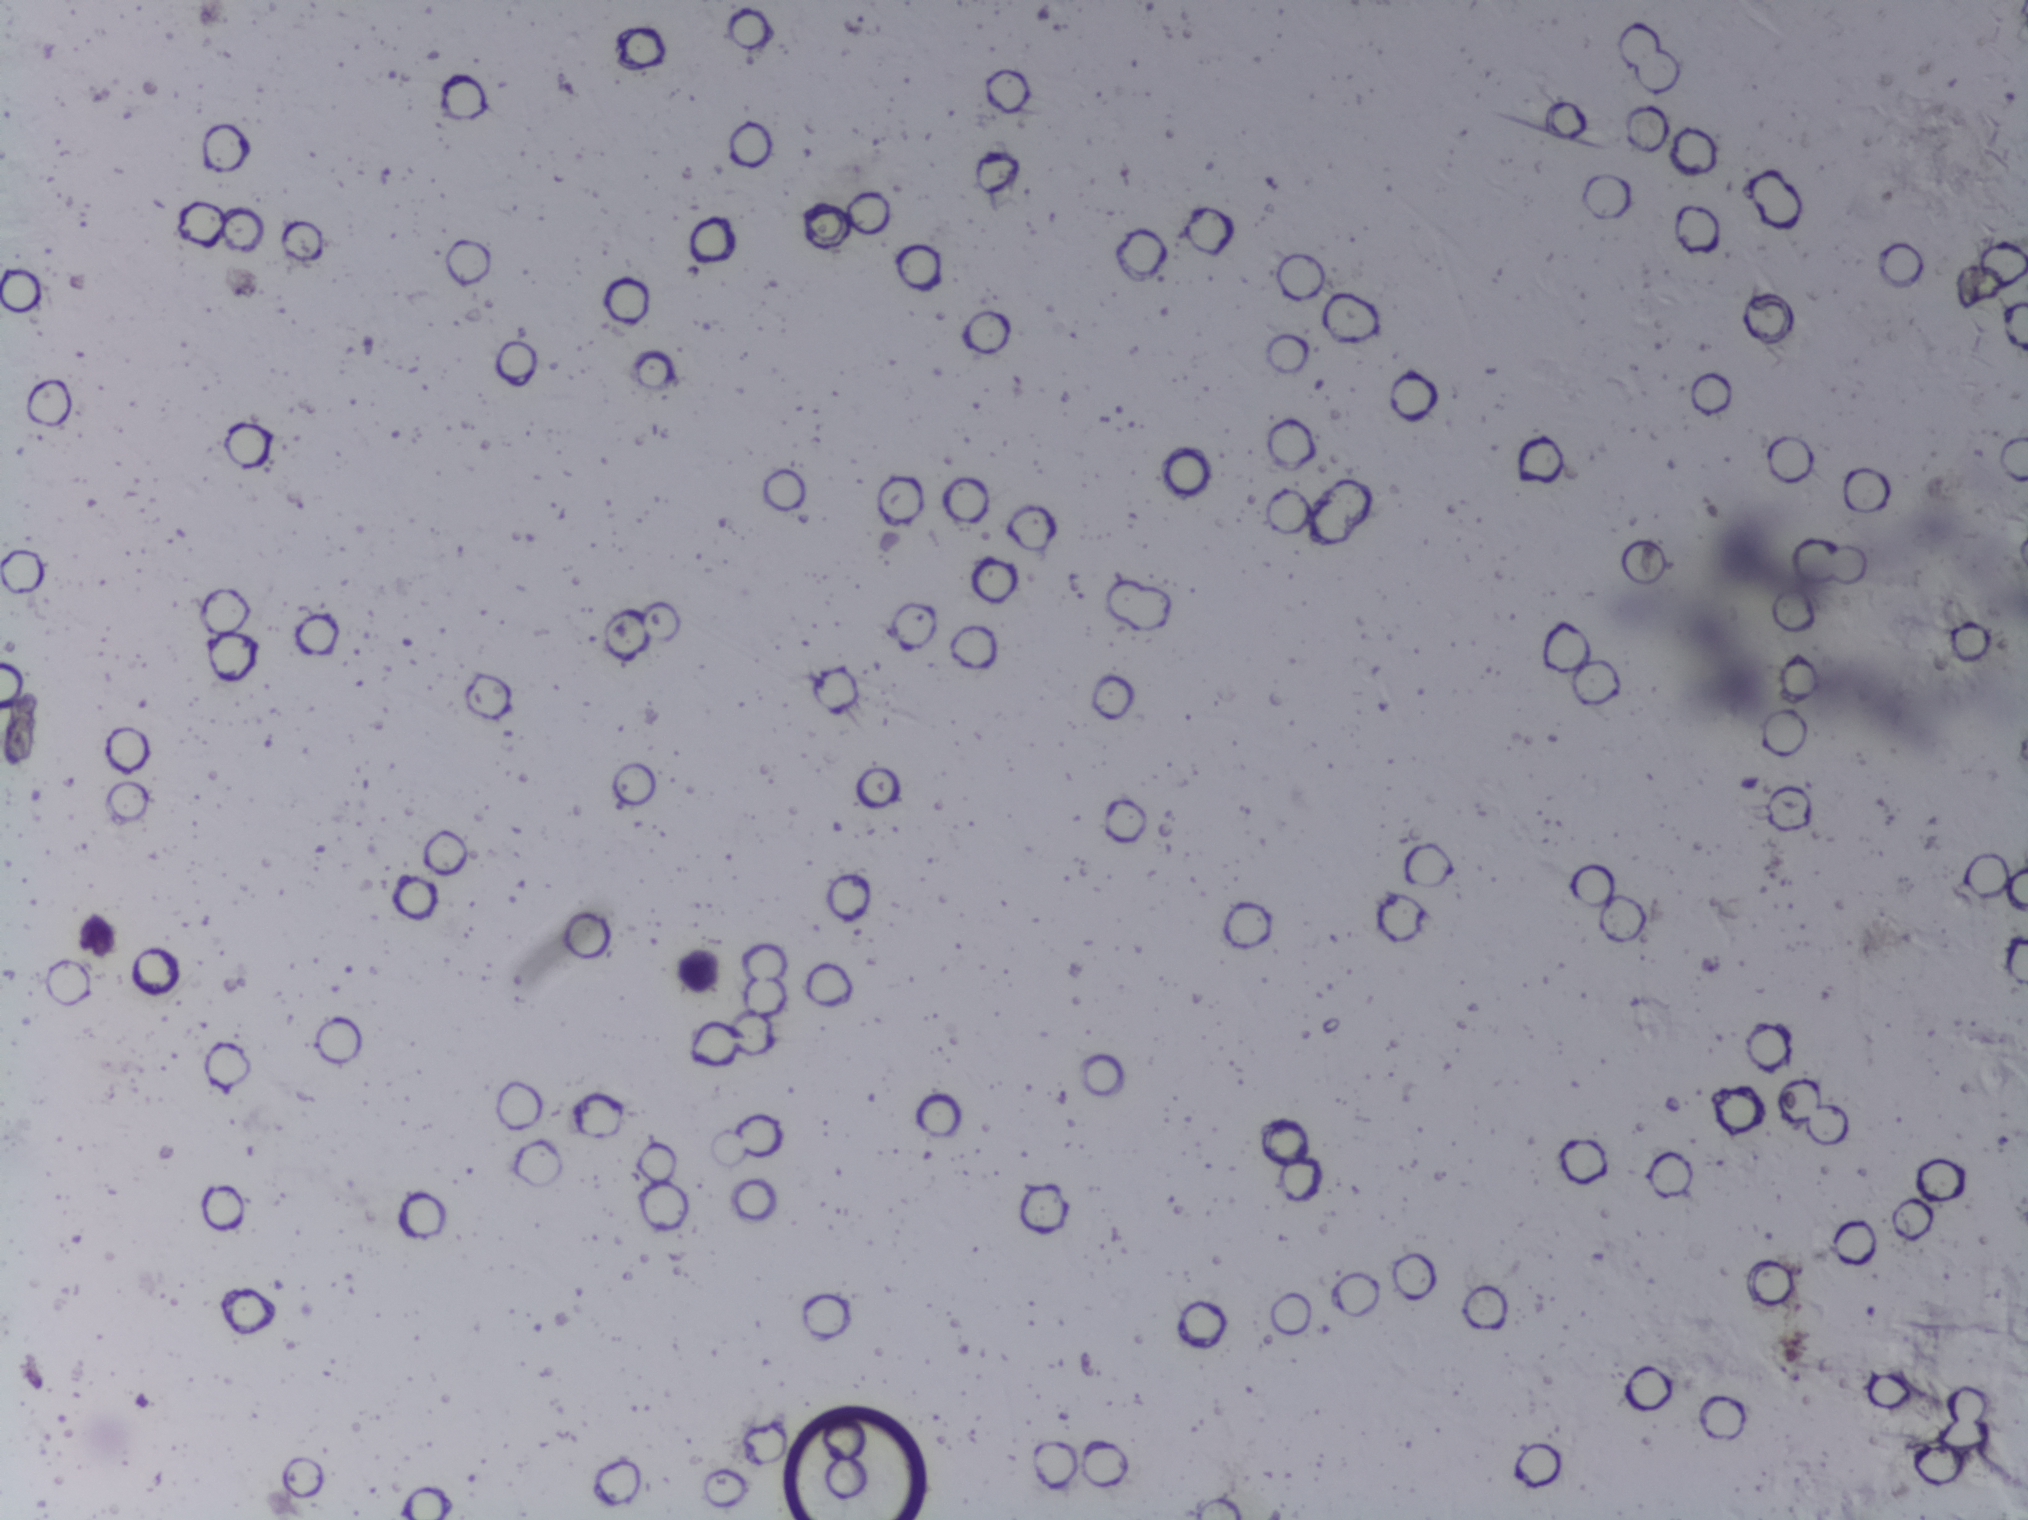
One field of view of a urine filter membrane, 4× objective, 2028 × 1520 pixels.
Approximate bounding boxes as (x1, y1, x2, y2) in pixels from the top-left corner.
No area of this image was outlined as a Schistosoma egg.